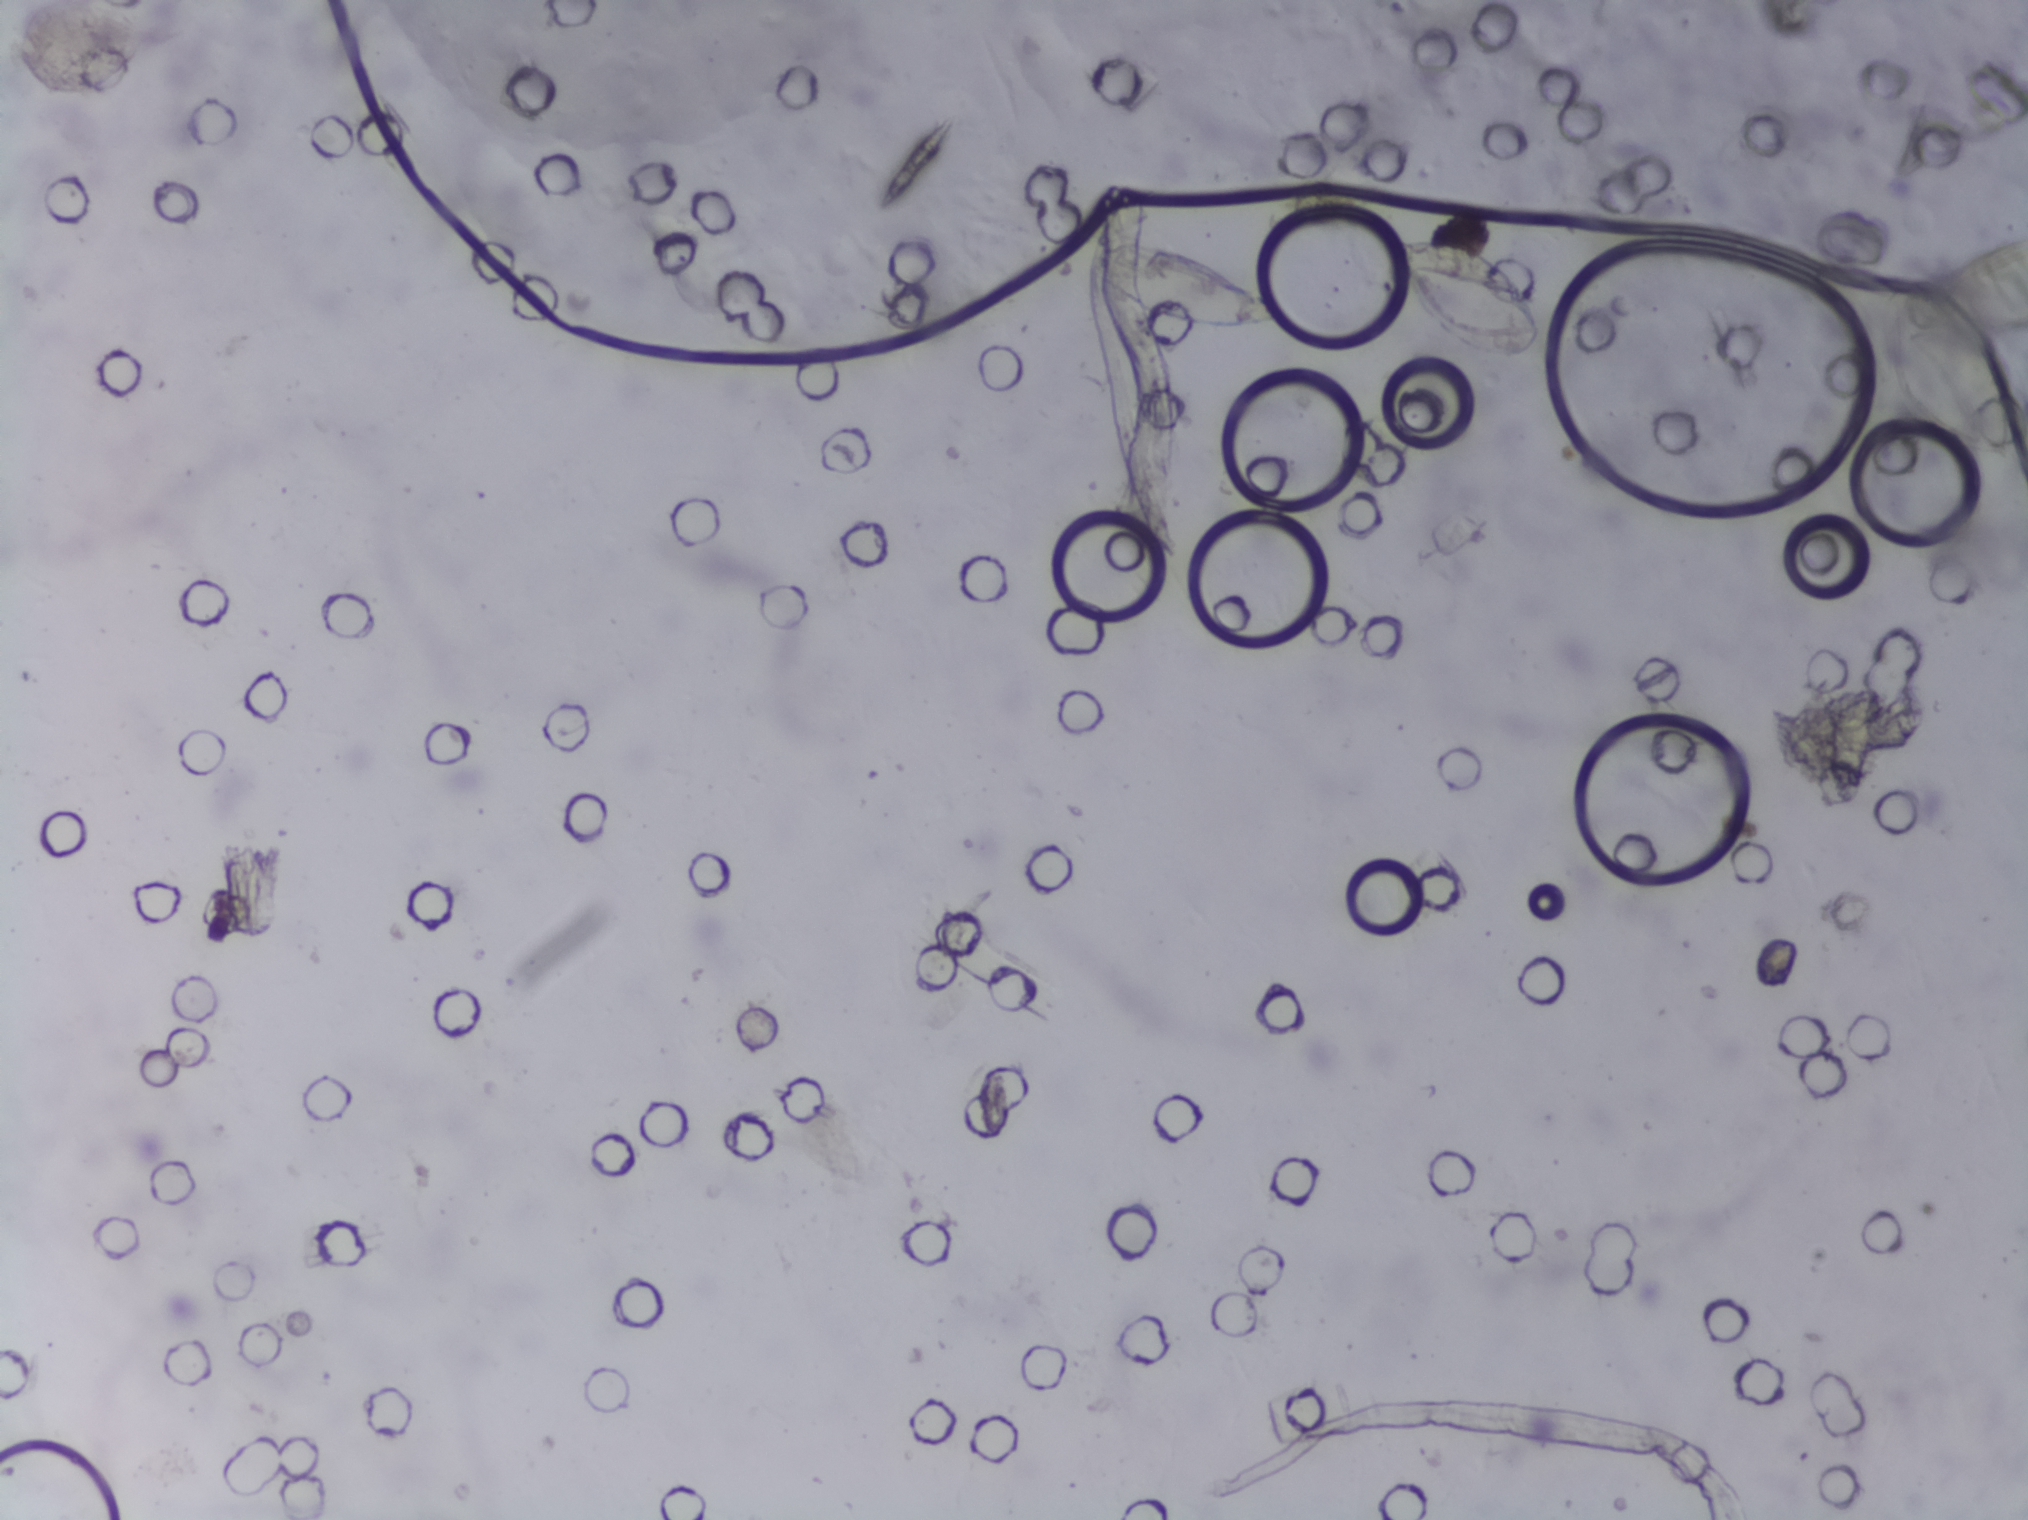
Photomicrograph of a urine filtration membrane, 4× objective.
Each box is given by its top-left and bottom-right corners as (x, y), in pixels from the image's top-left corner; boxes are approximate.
Schistosoma eggs are outlined in one area of this image: top-left (1394, 236), bottom-right (1542, 357). An outlined area can hold more than one egg.